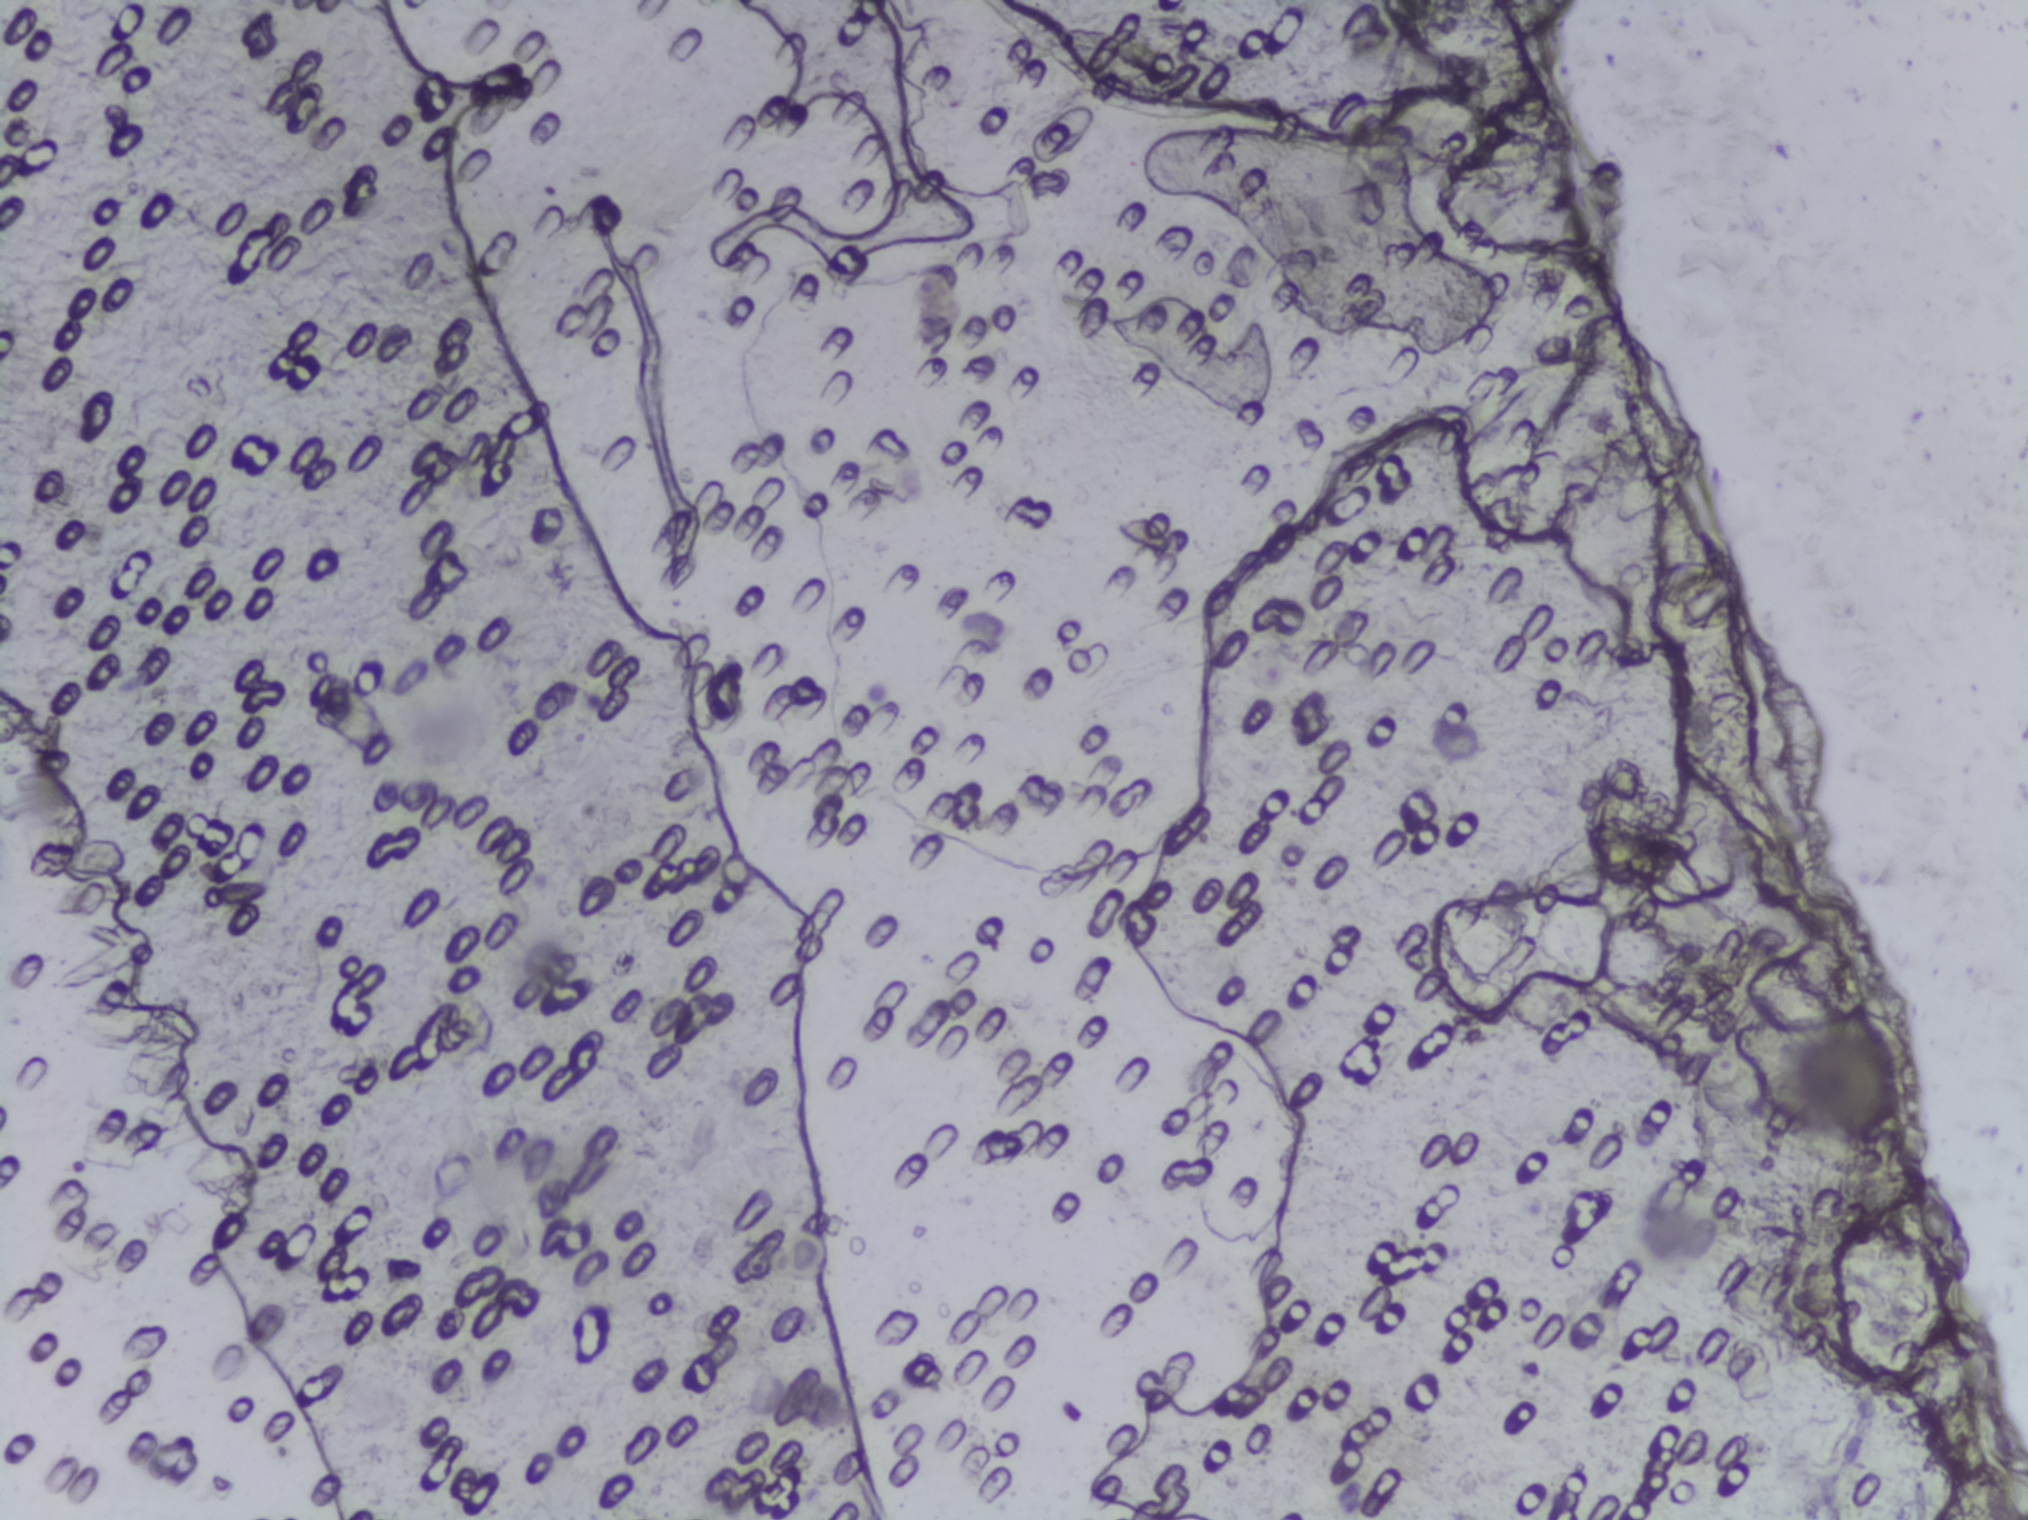
Microscope photograph (4× objective) of a membrane that a urine sample was filtered through.
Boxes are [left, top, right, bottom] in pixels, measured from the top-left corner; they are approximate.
Schistosoma eggs: none outlined.